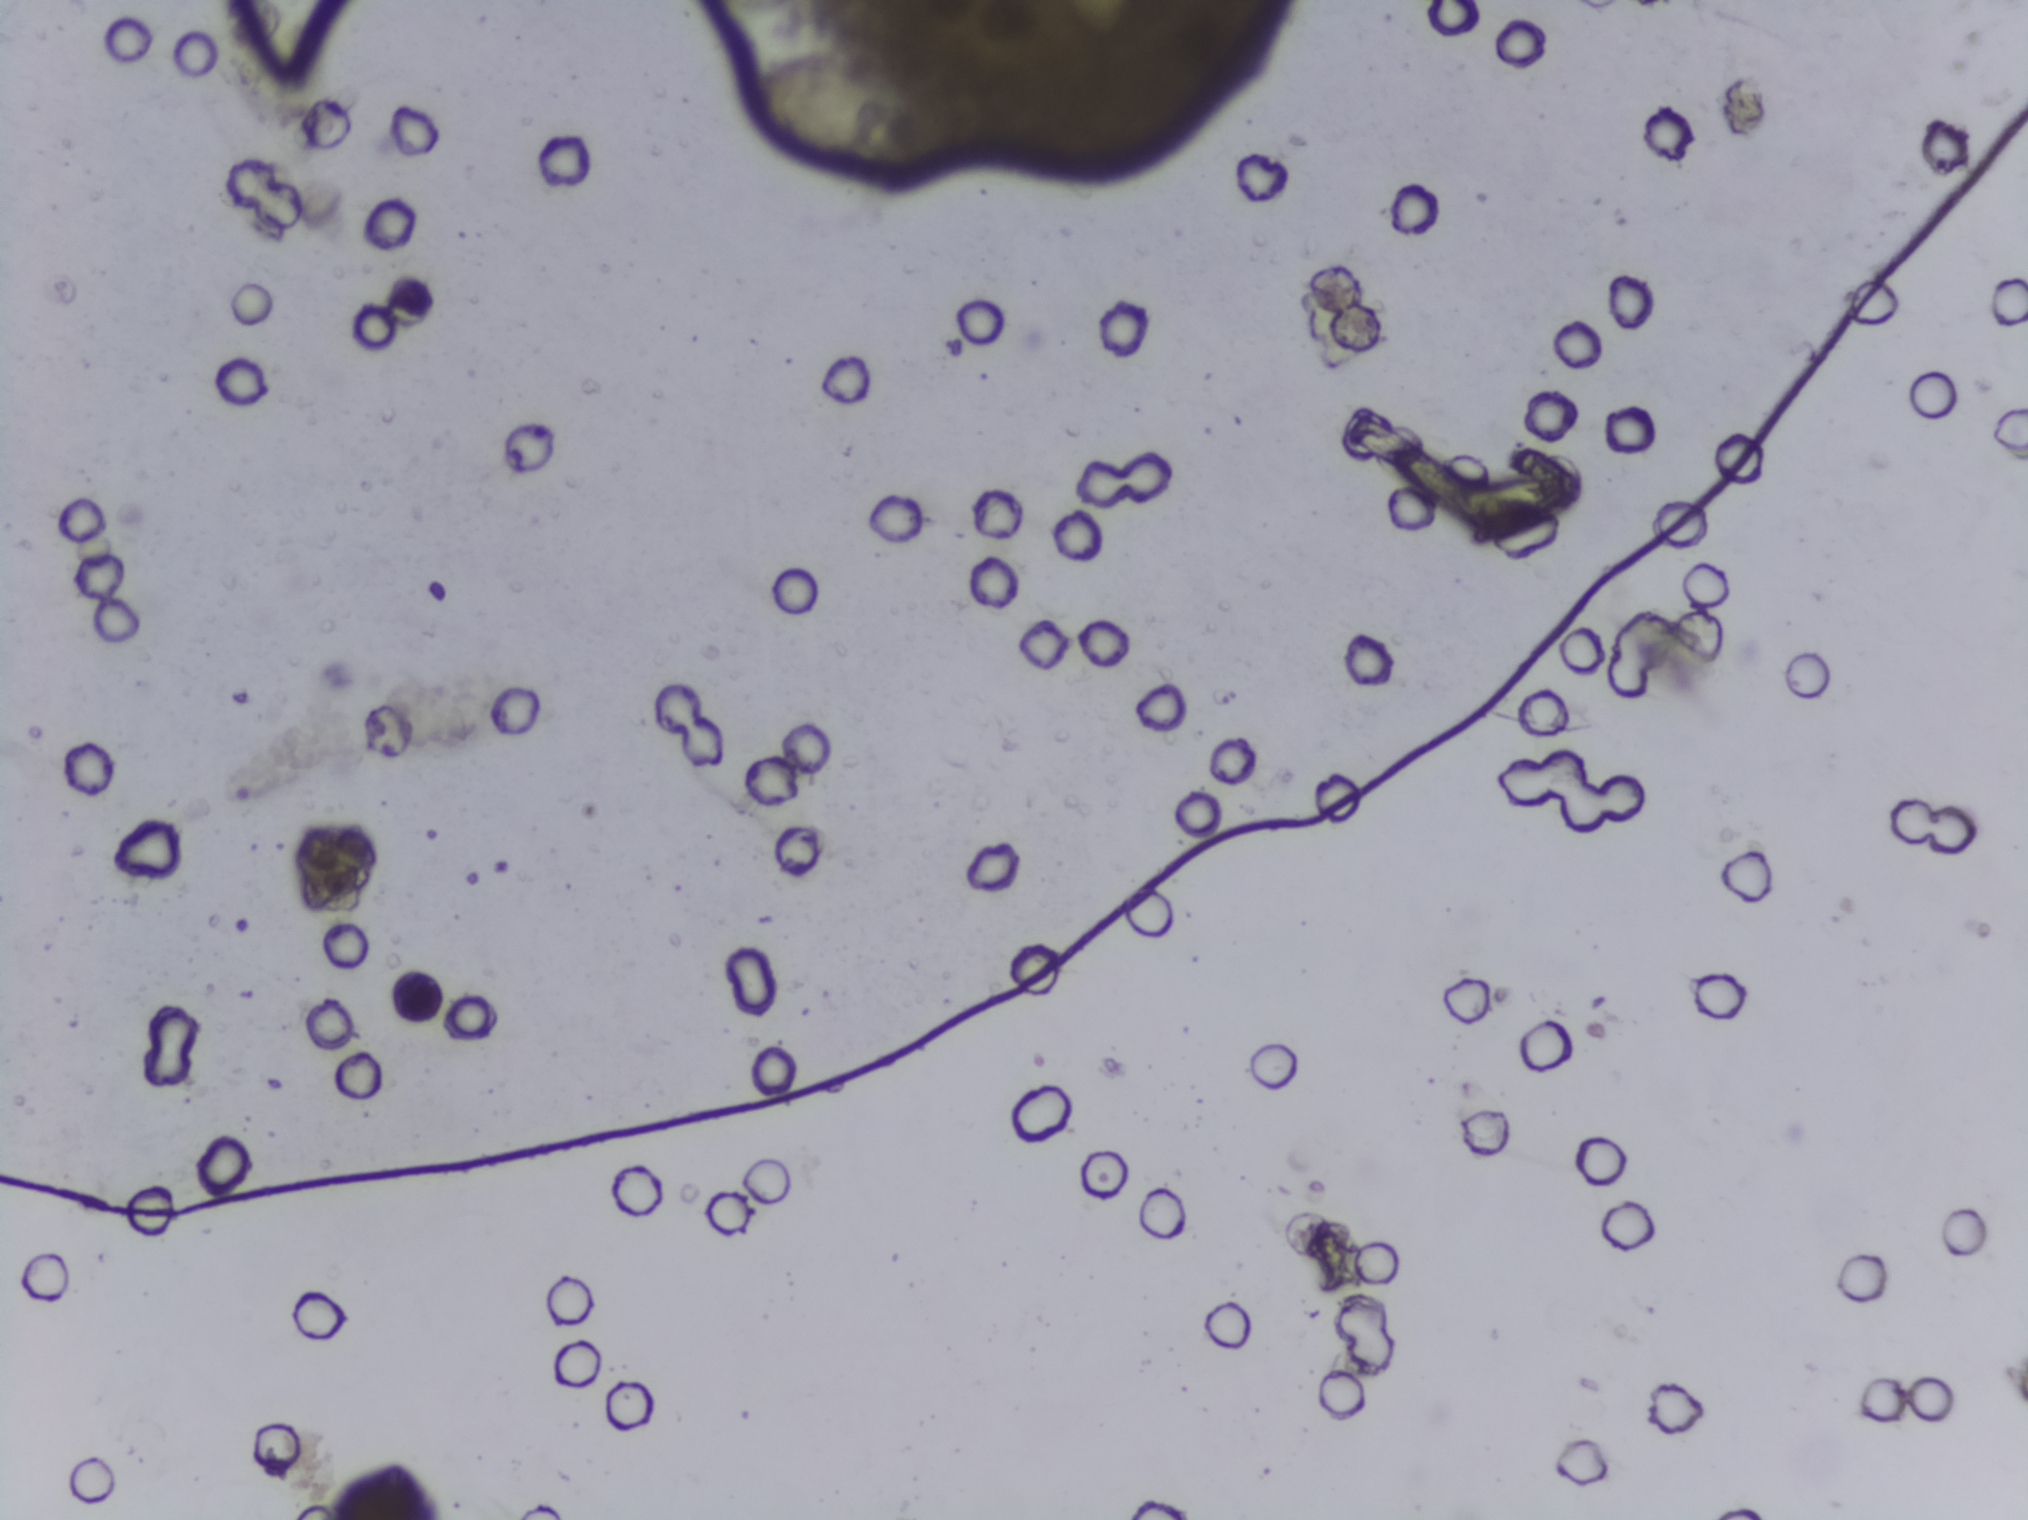
One field of view of a urine filter membrane, 4× objective, 2028 × 1520 pixels.
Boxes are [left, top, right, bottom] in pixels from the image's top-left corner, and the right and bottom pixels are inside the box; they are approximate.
{"schistosoma_egg_areas_xyxy_px": [[745, 49, 987, 190]]}
The marked pixels themselves, not the box around them, cover about 0.7% of the image. A single outlined area may contain several eggs. A marked egg may occasionally be S. mansoni rather than S. haematobium.